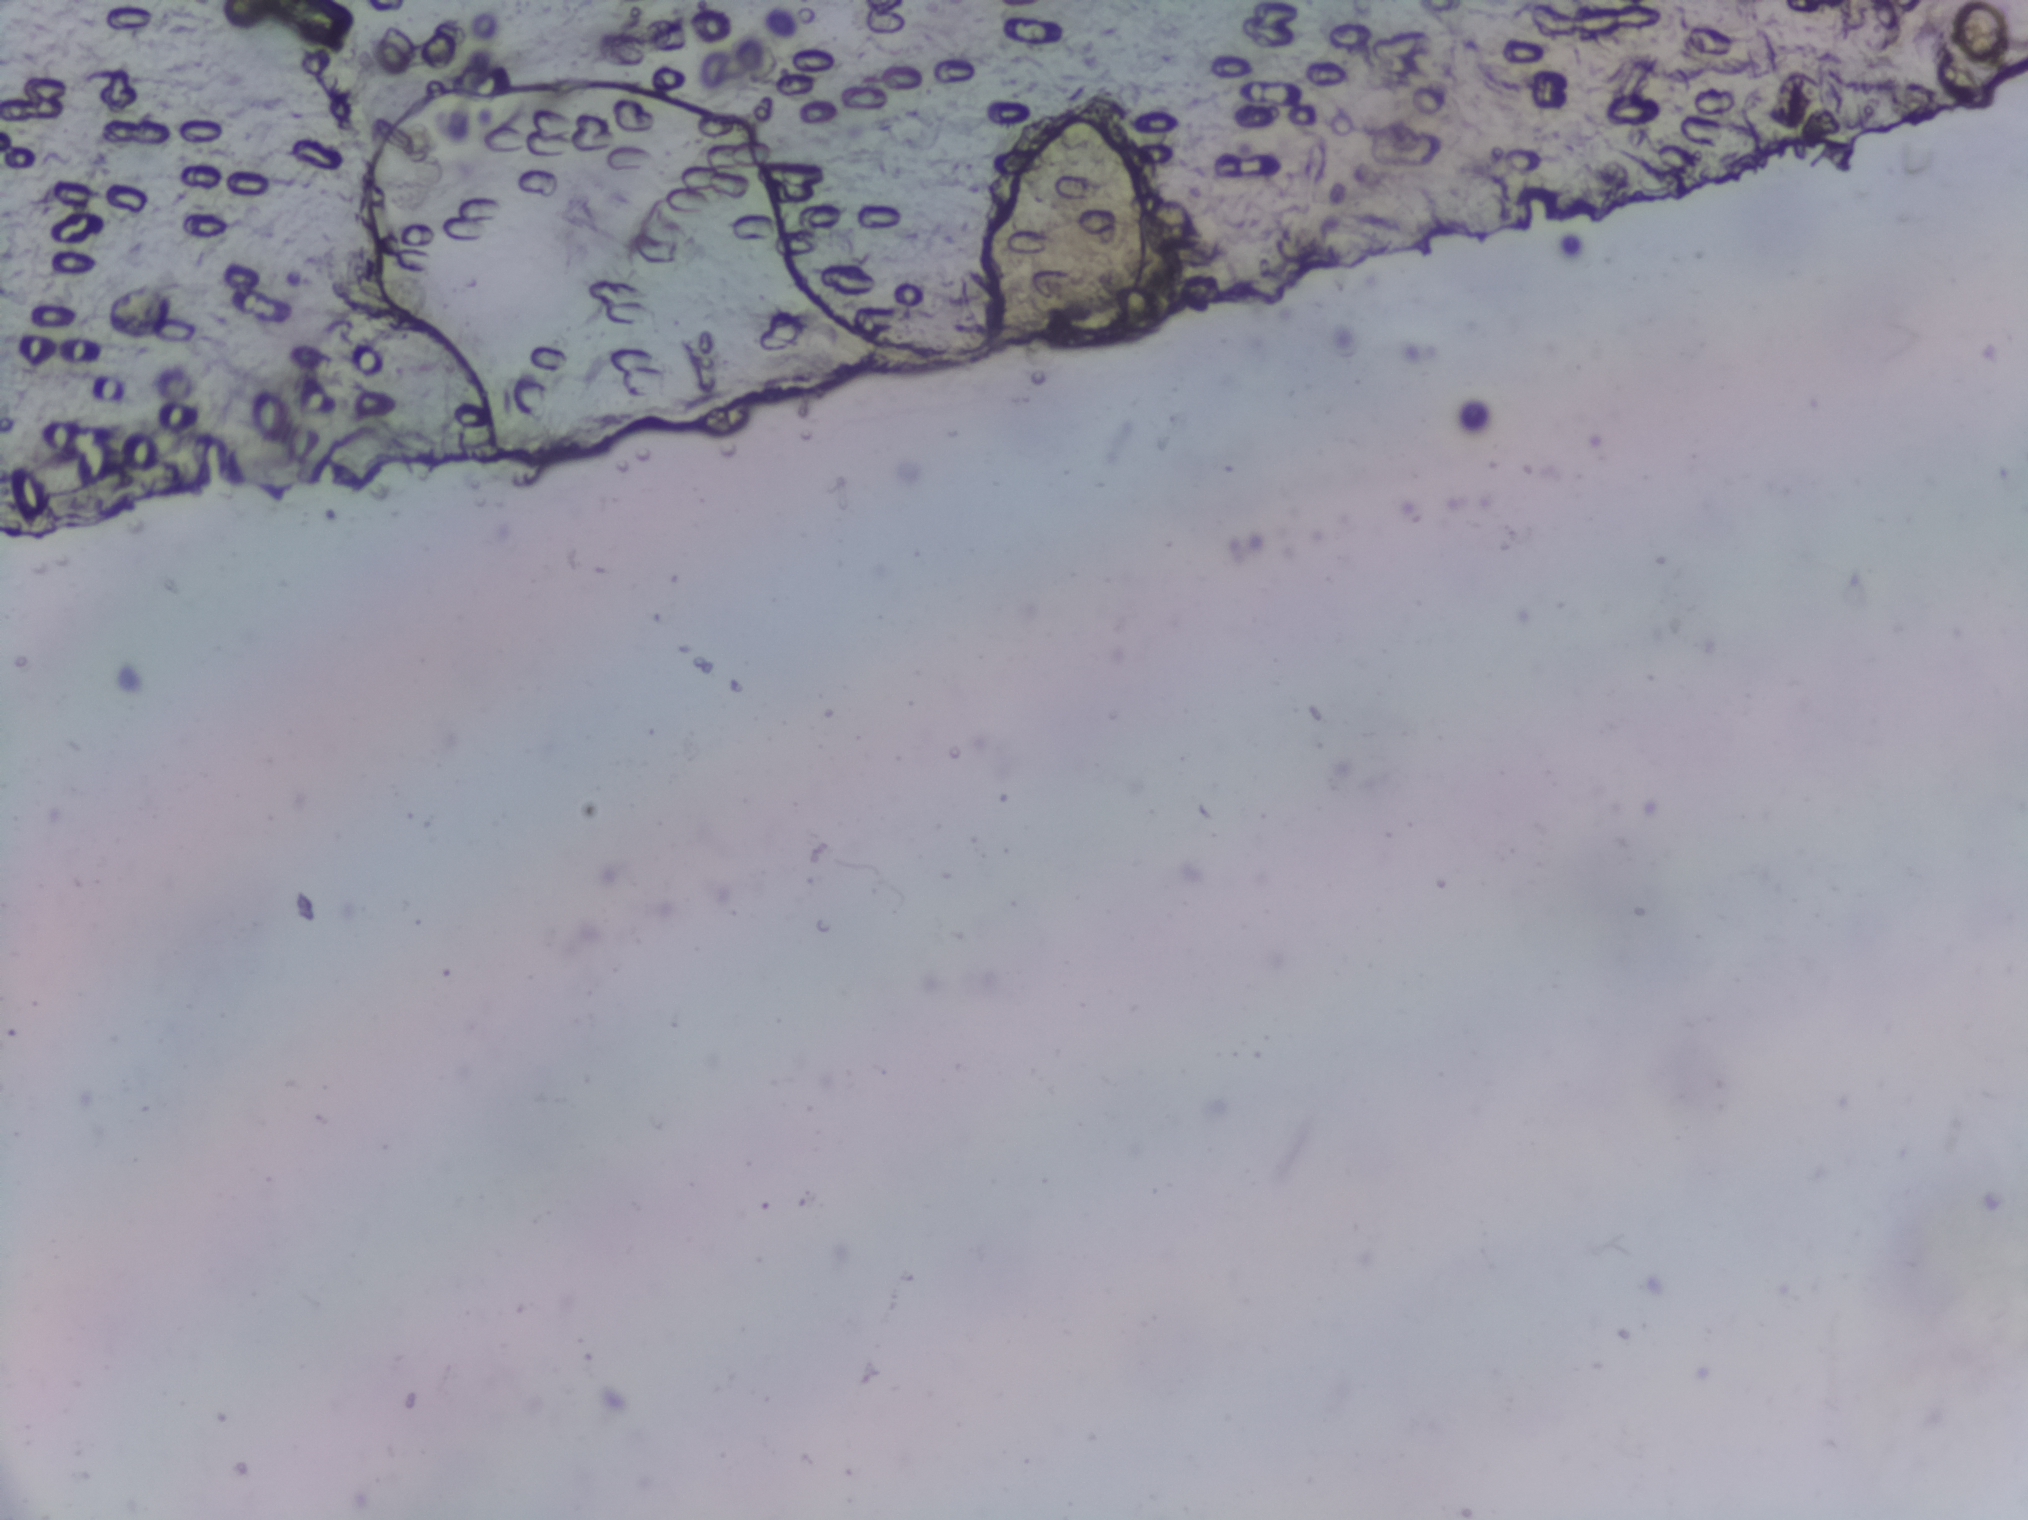
Photograph from an automated digital microscope: urine filter membrane, 4× objective.
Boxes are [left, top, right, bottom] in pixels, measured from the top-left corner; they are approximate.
The expert annotation marks no Schistosoma egg in this field of view.